Urine filtration membrane under a 4× objective, photographed by an automated digital microscope.
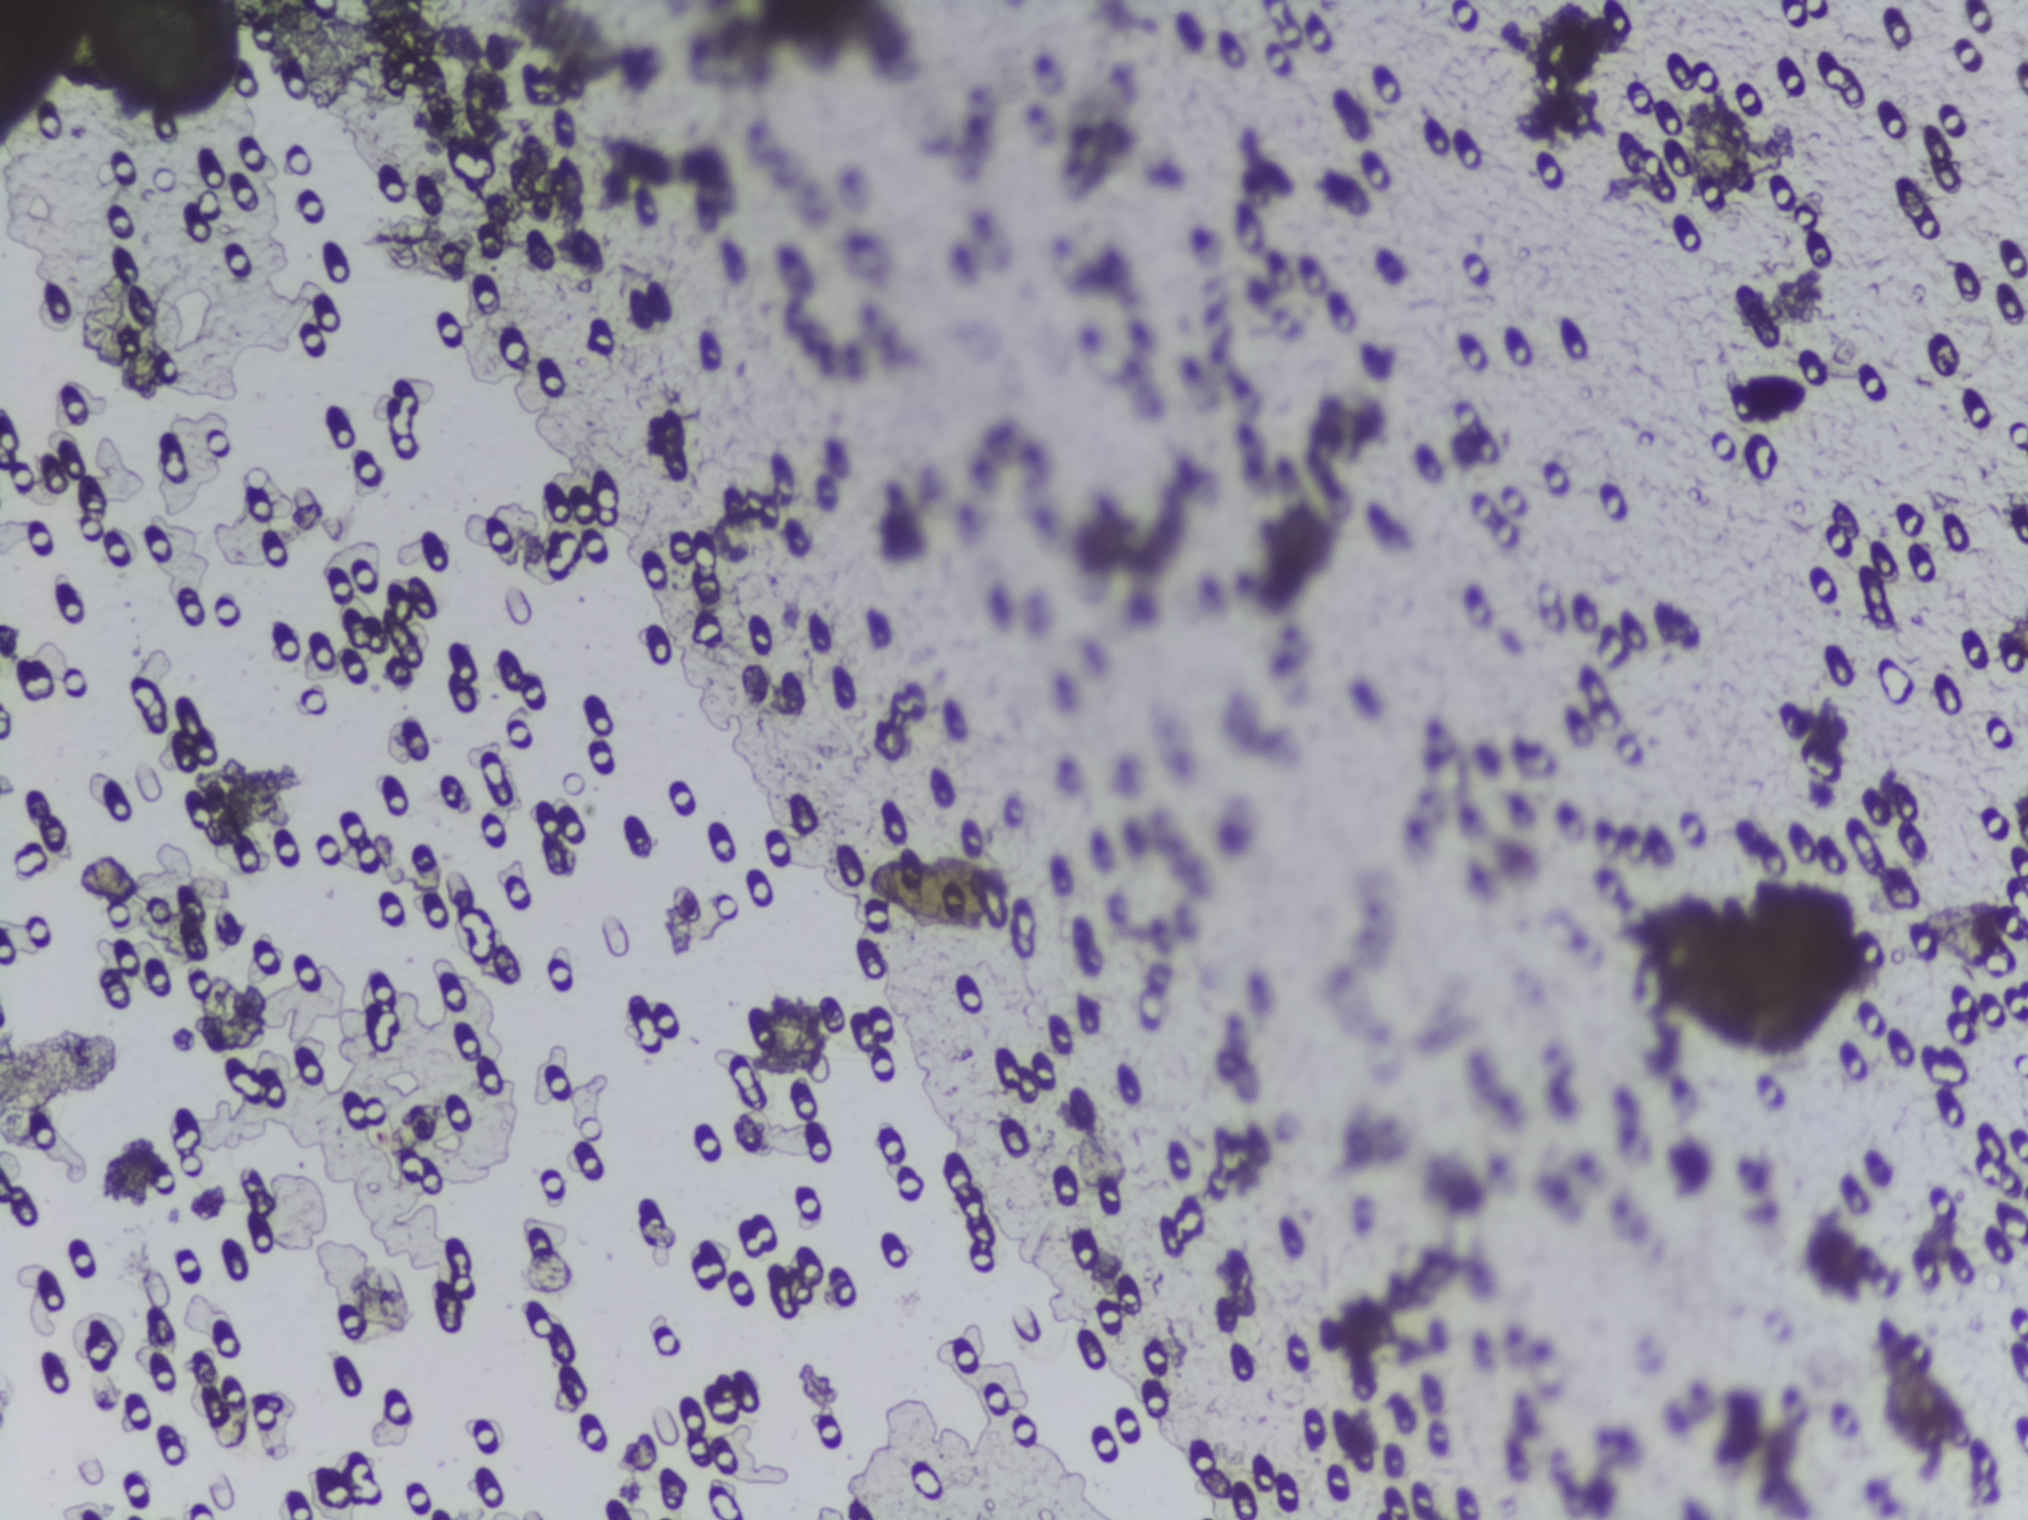
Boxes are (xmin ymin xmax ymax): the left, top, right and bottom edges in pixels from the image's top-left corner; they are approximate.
Schistosoma eggs: none outlined.